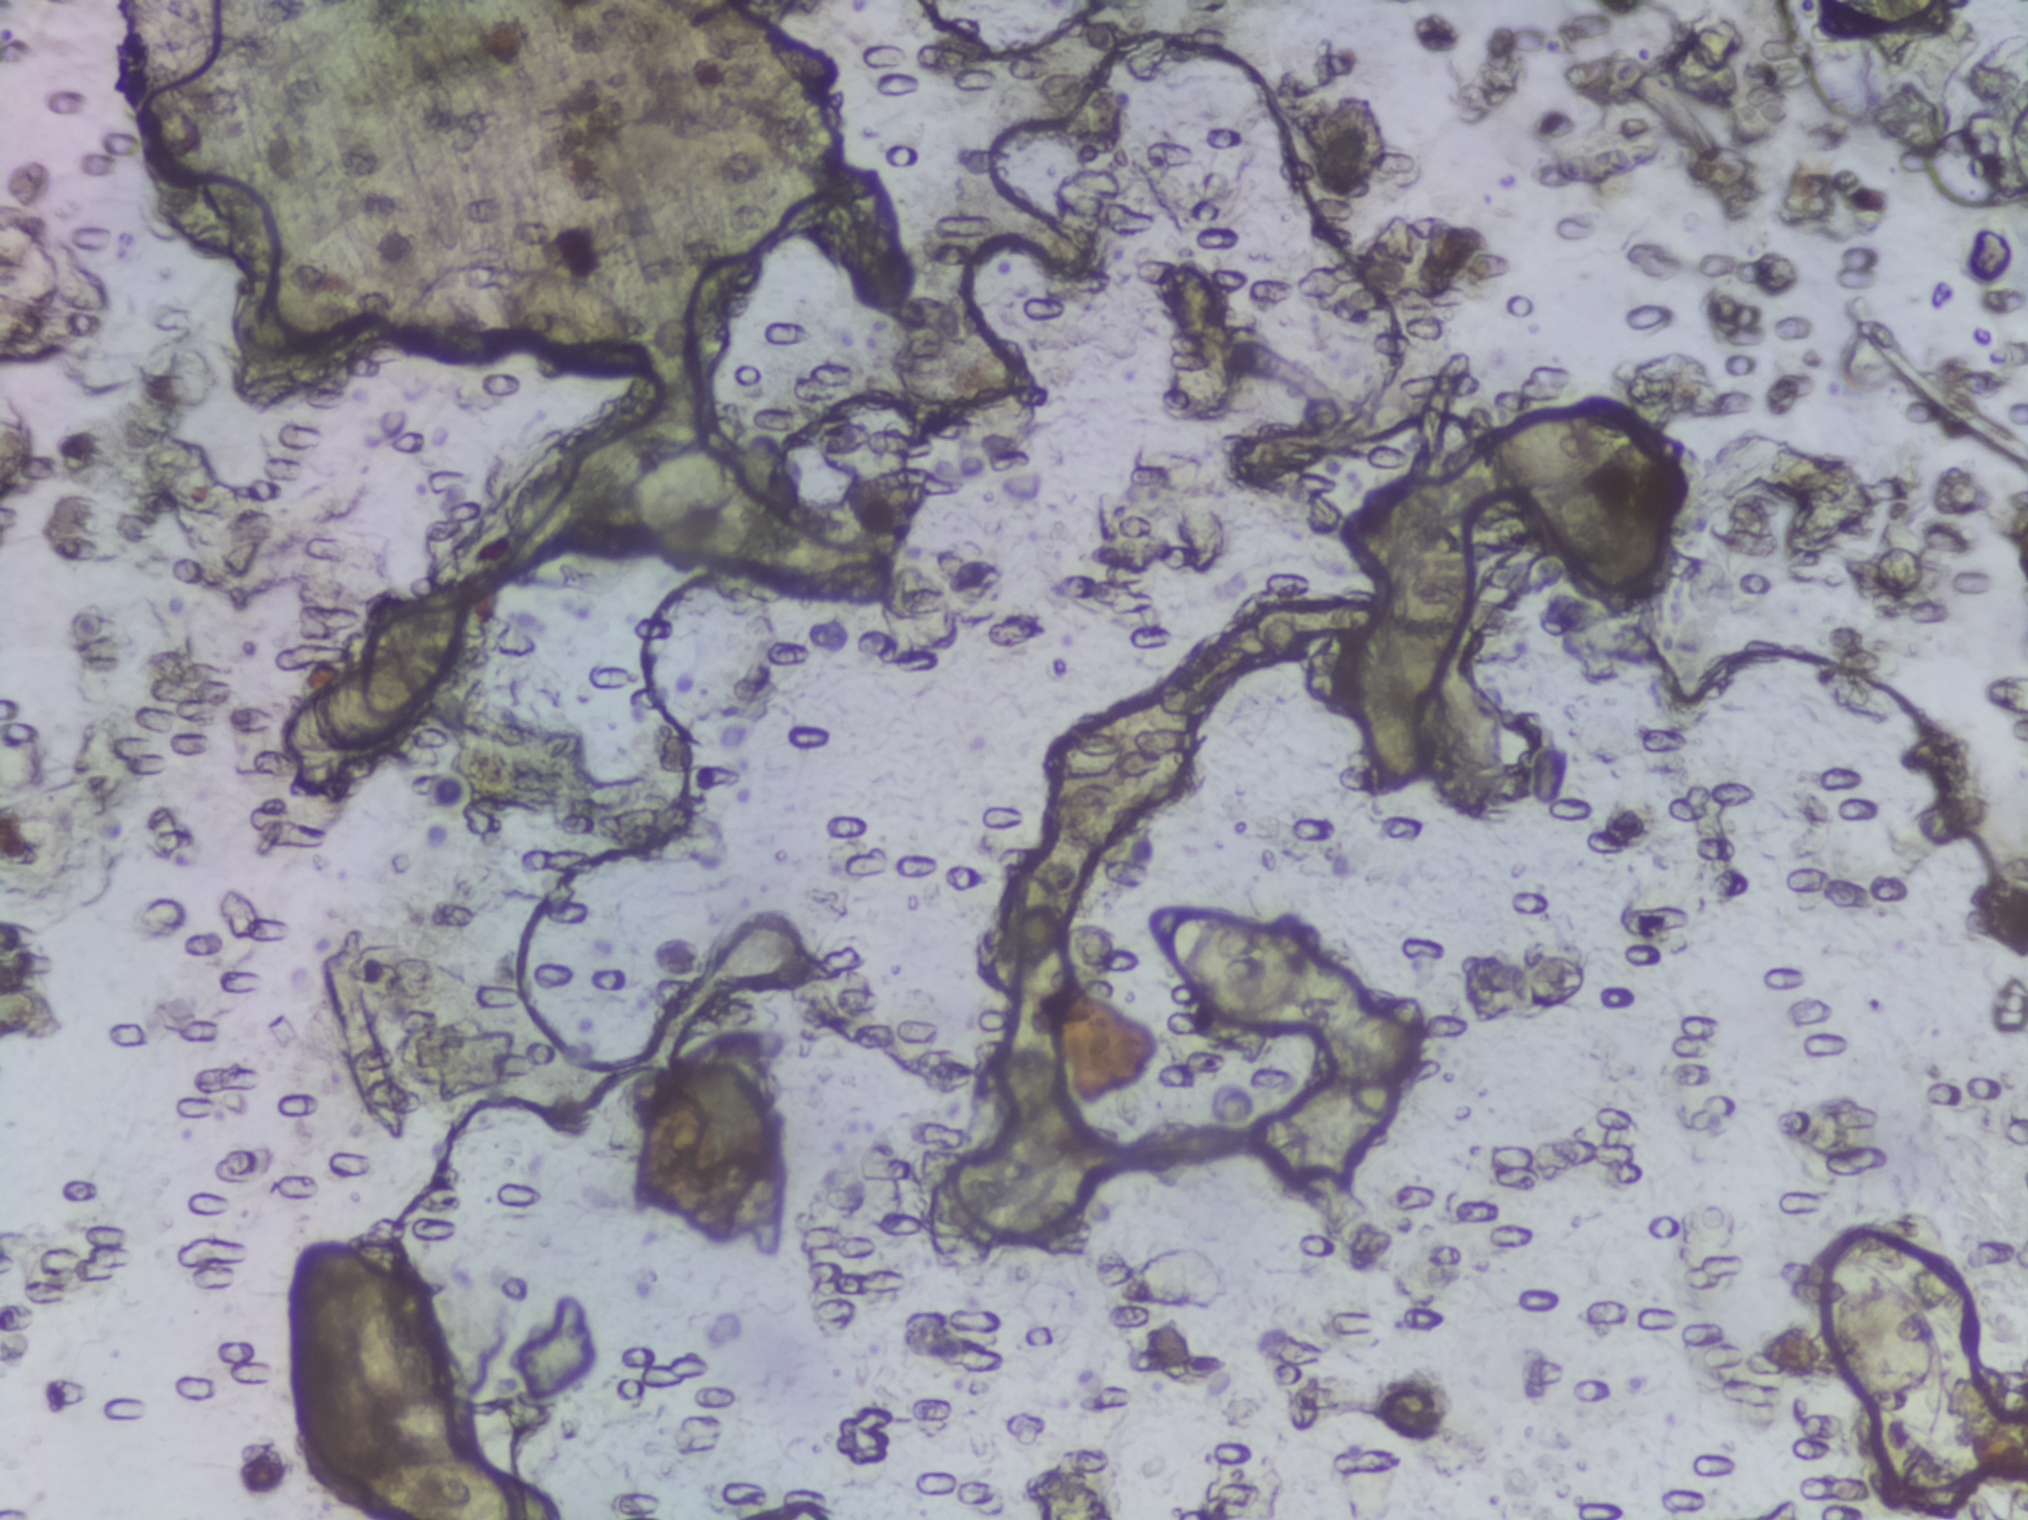
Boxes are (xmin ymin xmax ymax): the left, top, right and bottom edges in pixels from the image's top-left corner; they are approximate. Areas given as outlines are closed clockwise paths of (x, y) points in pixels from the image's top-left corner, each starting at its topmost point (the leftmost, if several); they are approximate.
Five areas of this image are outlined as Schistosoma eggs, from left to right: outline (465, 572), (475, 586), (471, 624), (431, 713), (345, 764), (315, 773), (286, 768), (275, 745), (276, 727), (304, 688), (359, 668), (376, 624), (409, 595); box (xmin=332 ymin=1455 xmax=562 ymax=1519) (reaching the bottom edge of the frame); box (xmin=402 ymin=259 xmax=647 ymax=365); box (xmin=1151 ymin=899 xmax=1323 ymax=1034); box (xmin=1818 ymin=1246 xmax=1950 ymax=1442). An outlined area can hold more than one egg.
Urine filter membrane photographed through a 4× microscope objective. The field of view is about 1.5 mm × 1.1 mm.